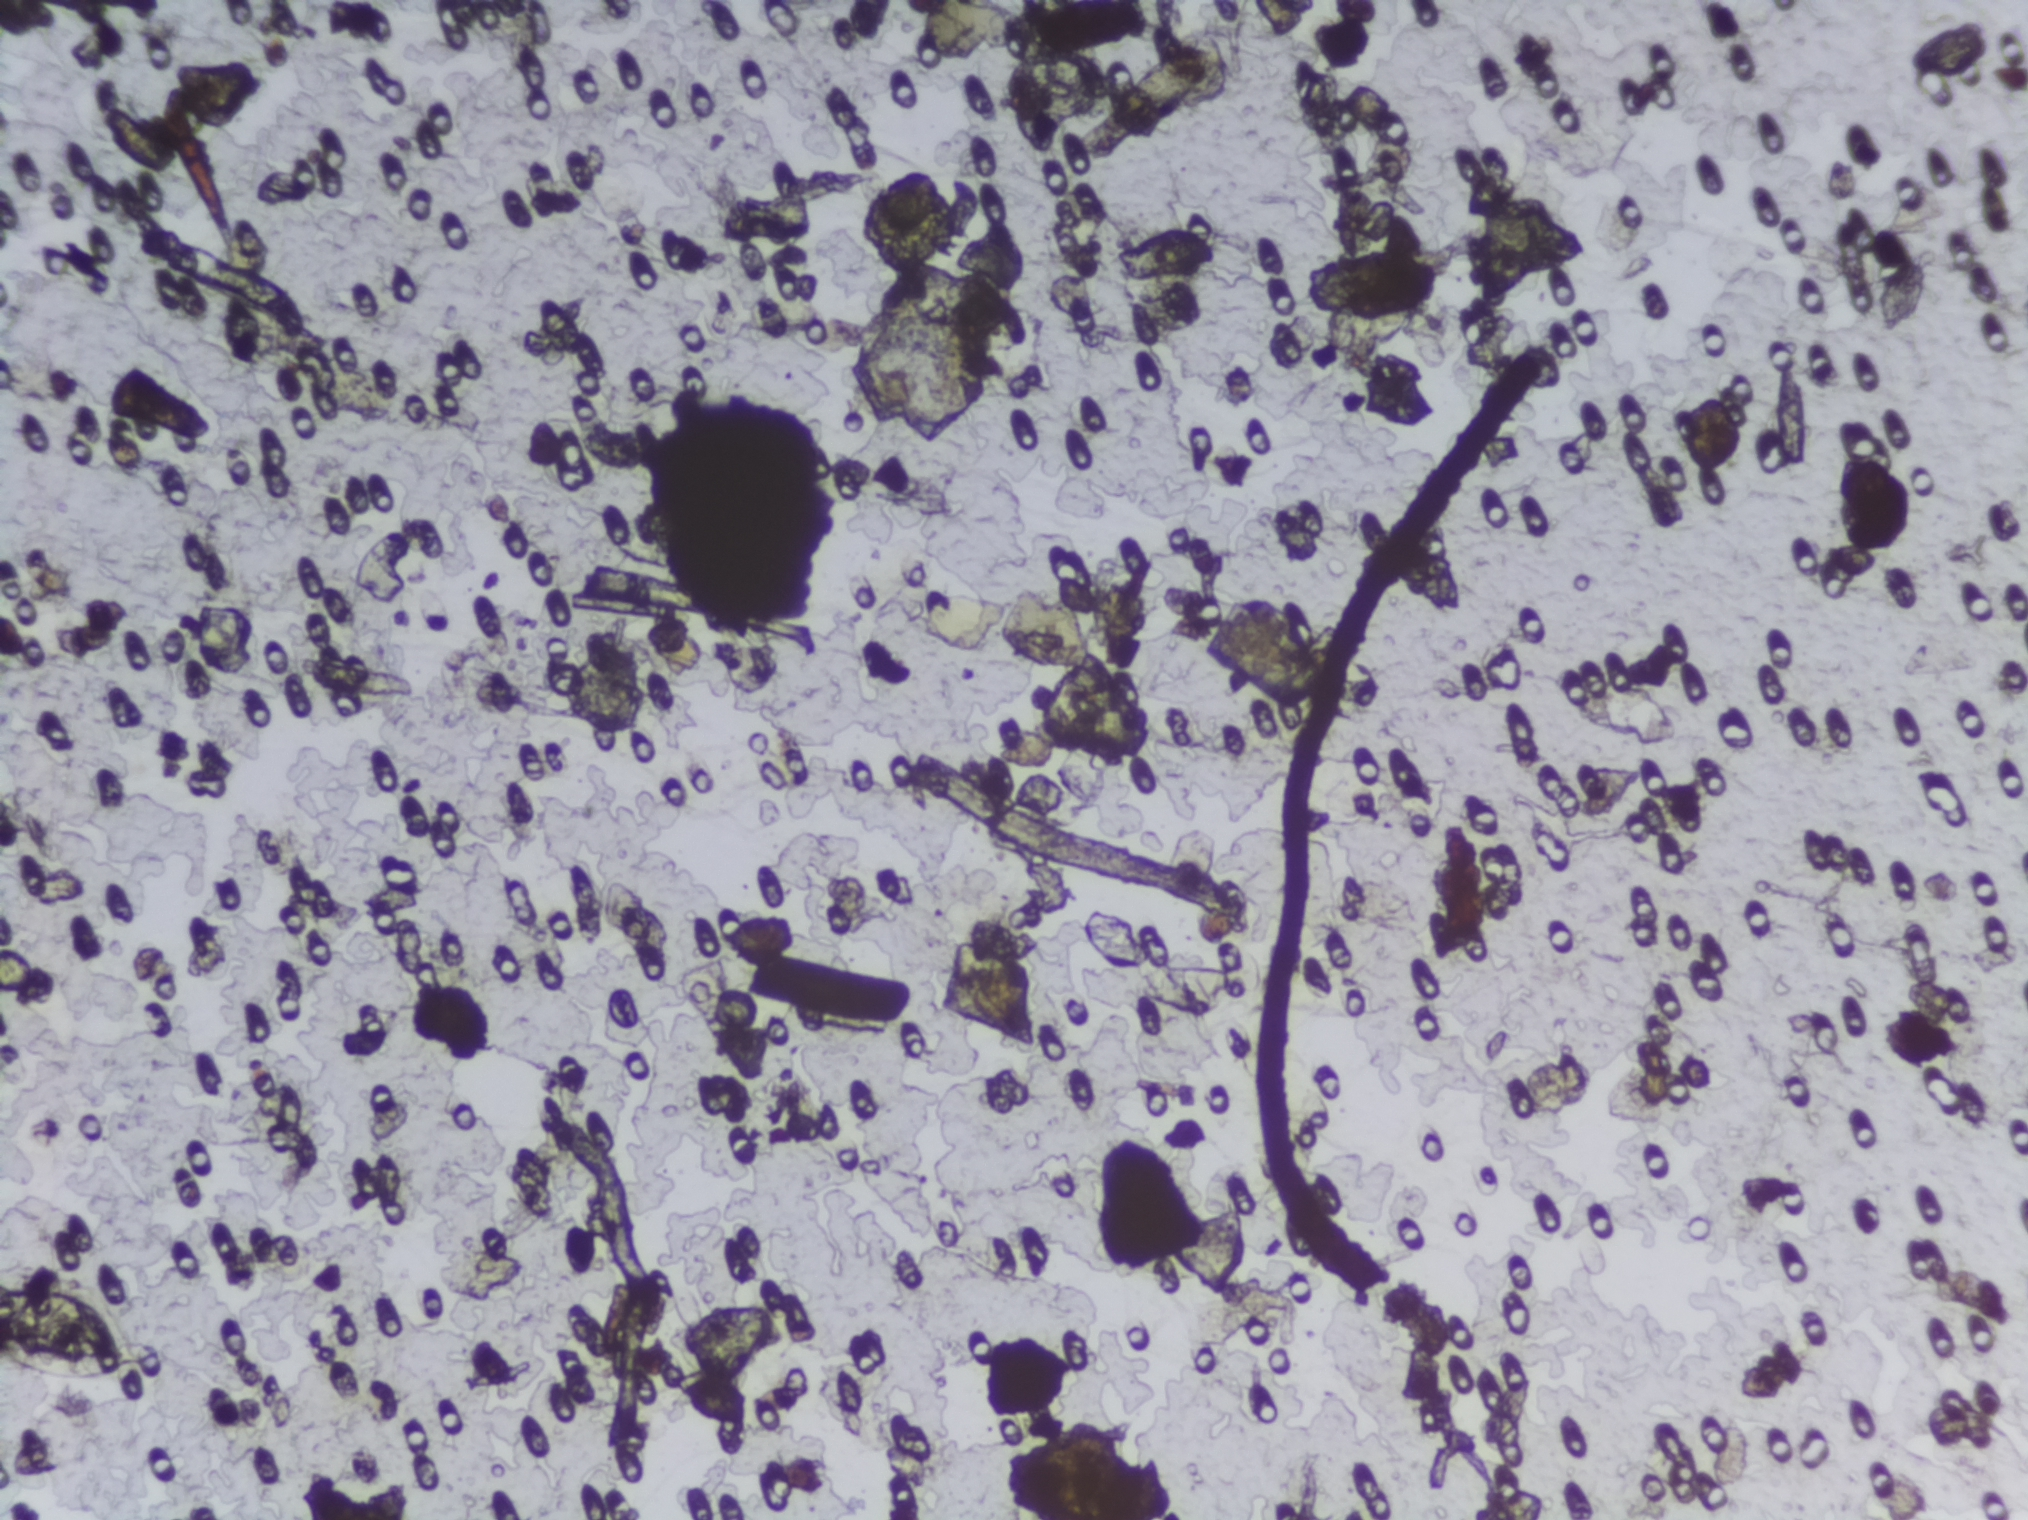
Photomicrograph of a urine filtration membrane, 4× objective.
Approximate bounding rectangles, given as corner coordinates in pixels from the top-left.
Outlined Schistosoma egg areas:
1. (x1=0, y1=1266, x2=152, y2=1386) (reaching the left edge of the frame)
Eggs that touch can end up inside the same outlined area.